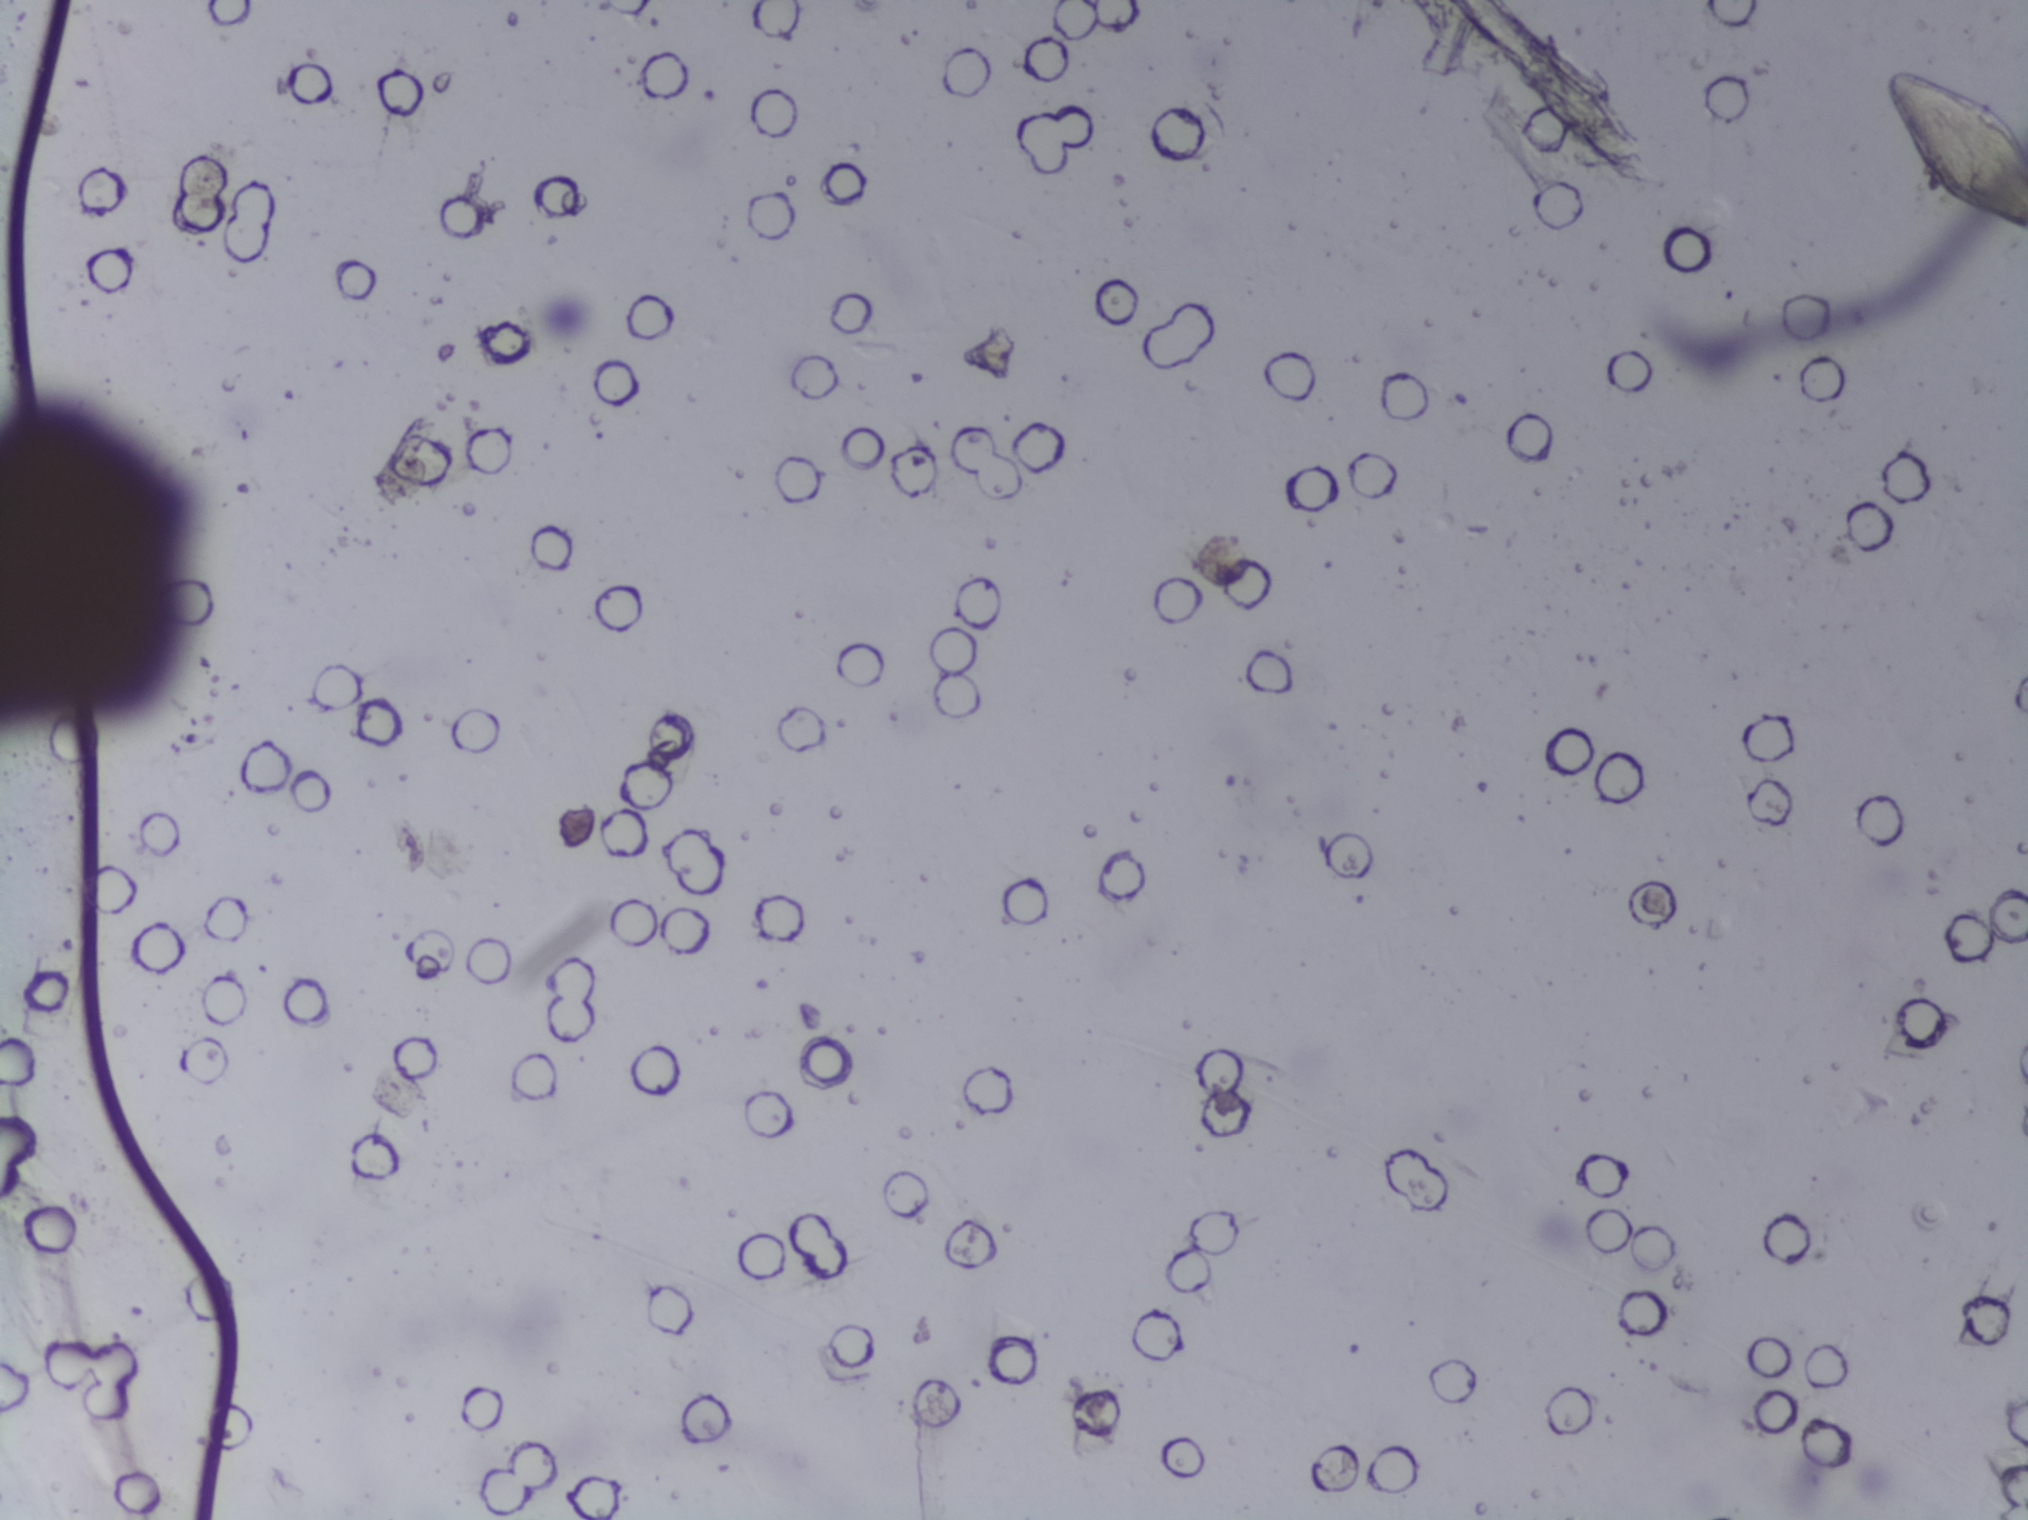
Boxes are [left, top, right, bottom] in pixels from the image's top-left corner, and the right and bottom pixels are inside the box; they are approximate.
{"schistosoma_egg_areas_xyxy_px": [[1883, 68, 2027, 237]]} Area 1 reaches the right edge of the frame.
A single outlined area may contain several eggs.
Photomicrograph of a urine filtration membrane, 4× objective.